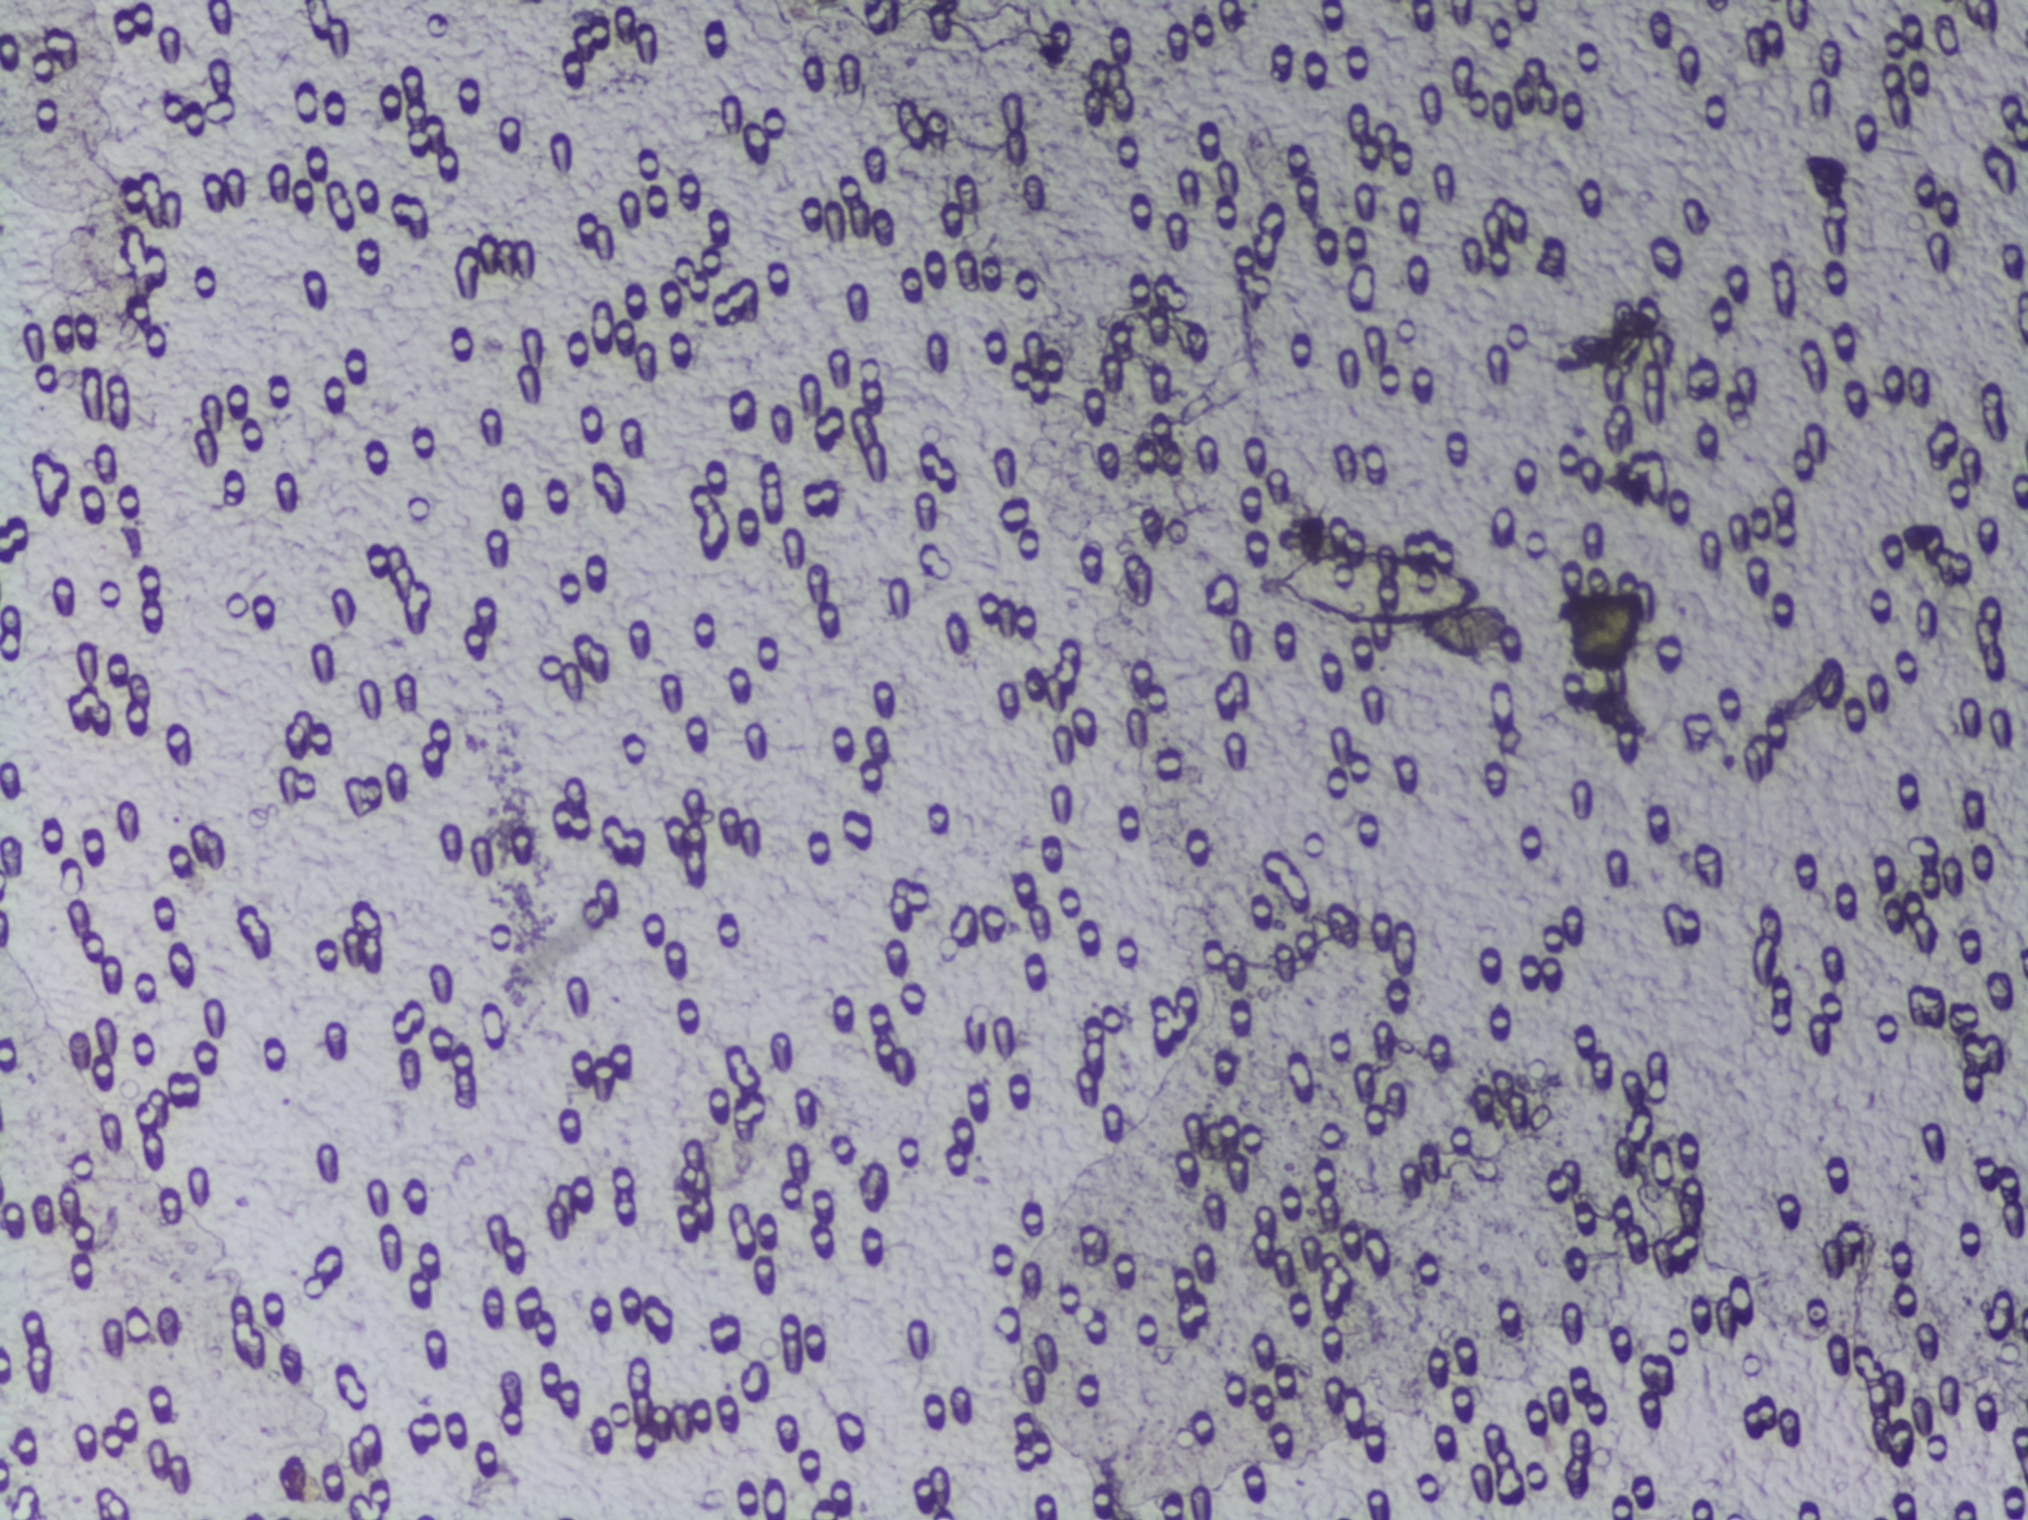
Urine filtration membrane under a 4× objective, photographed by an automated digital microscope.
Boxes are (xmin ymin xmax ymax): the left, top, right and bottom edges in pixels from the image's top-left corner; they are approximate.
Findings: one area outlined as Schistosoma eggs. Location: (xmin=1265 ymin=548 xmax=1483 ymax=632). A single outlined area may contain several eggs.